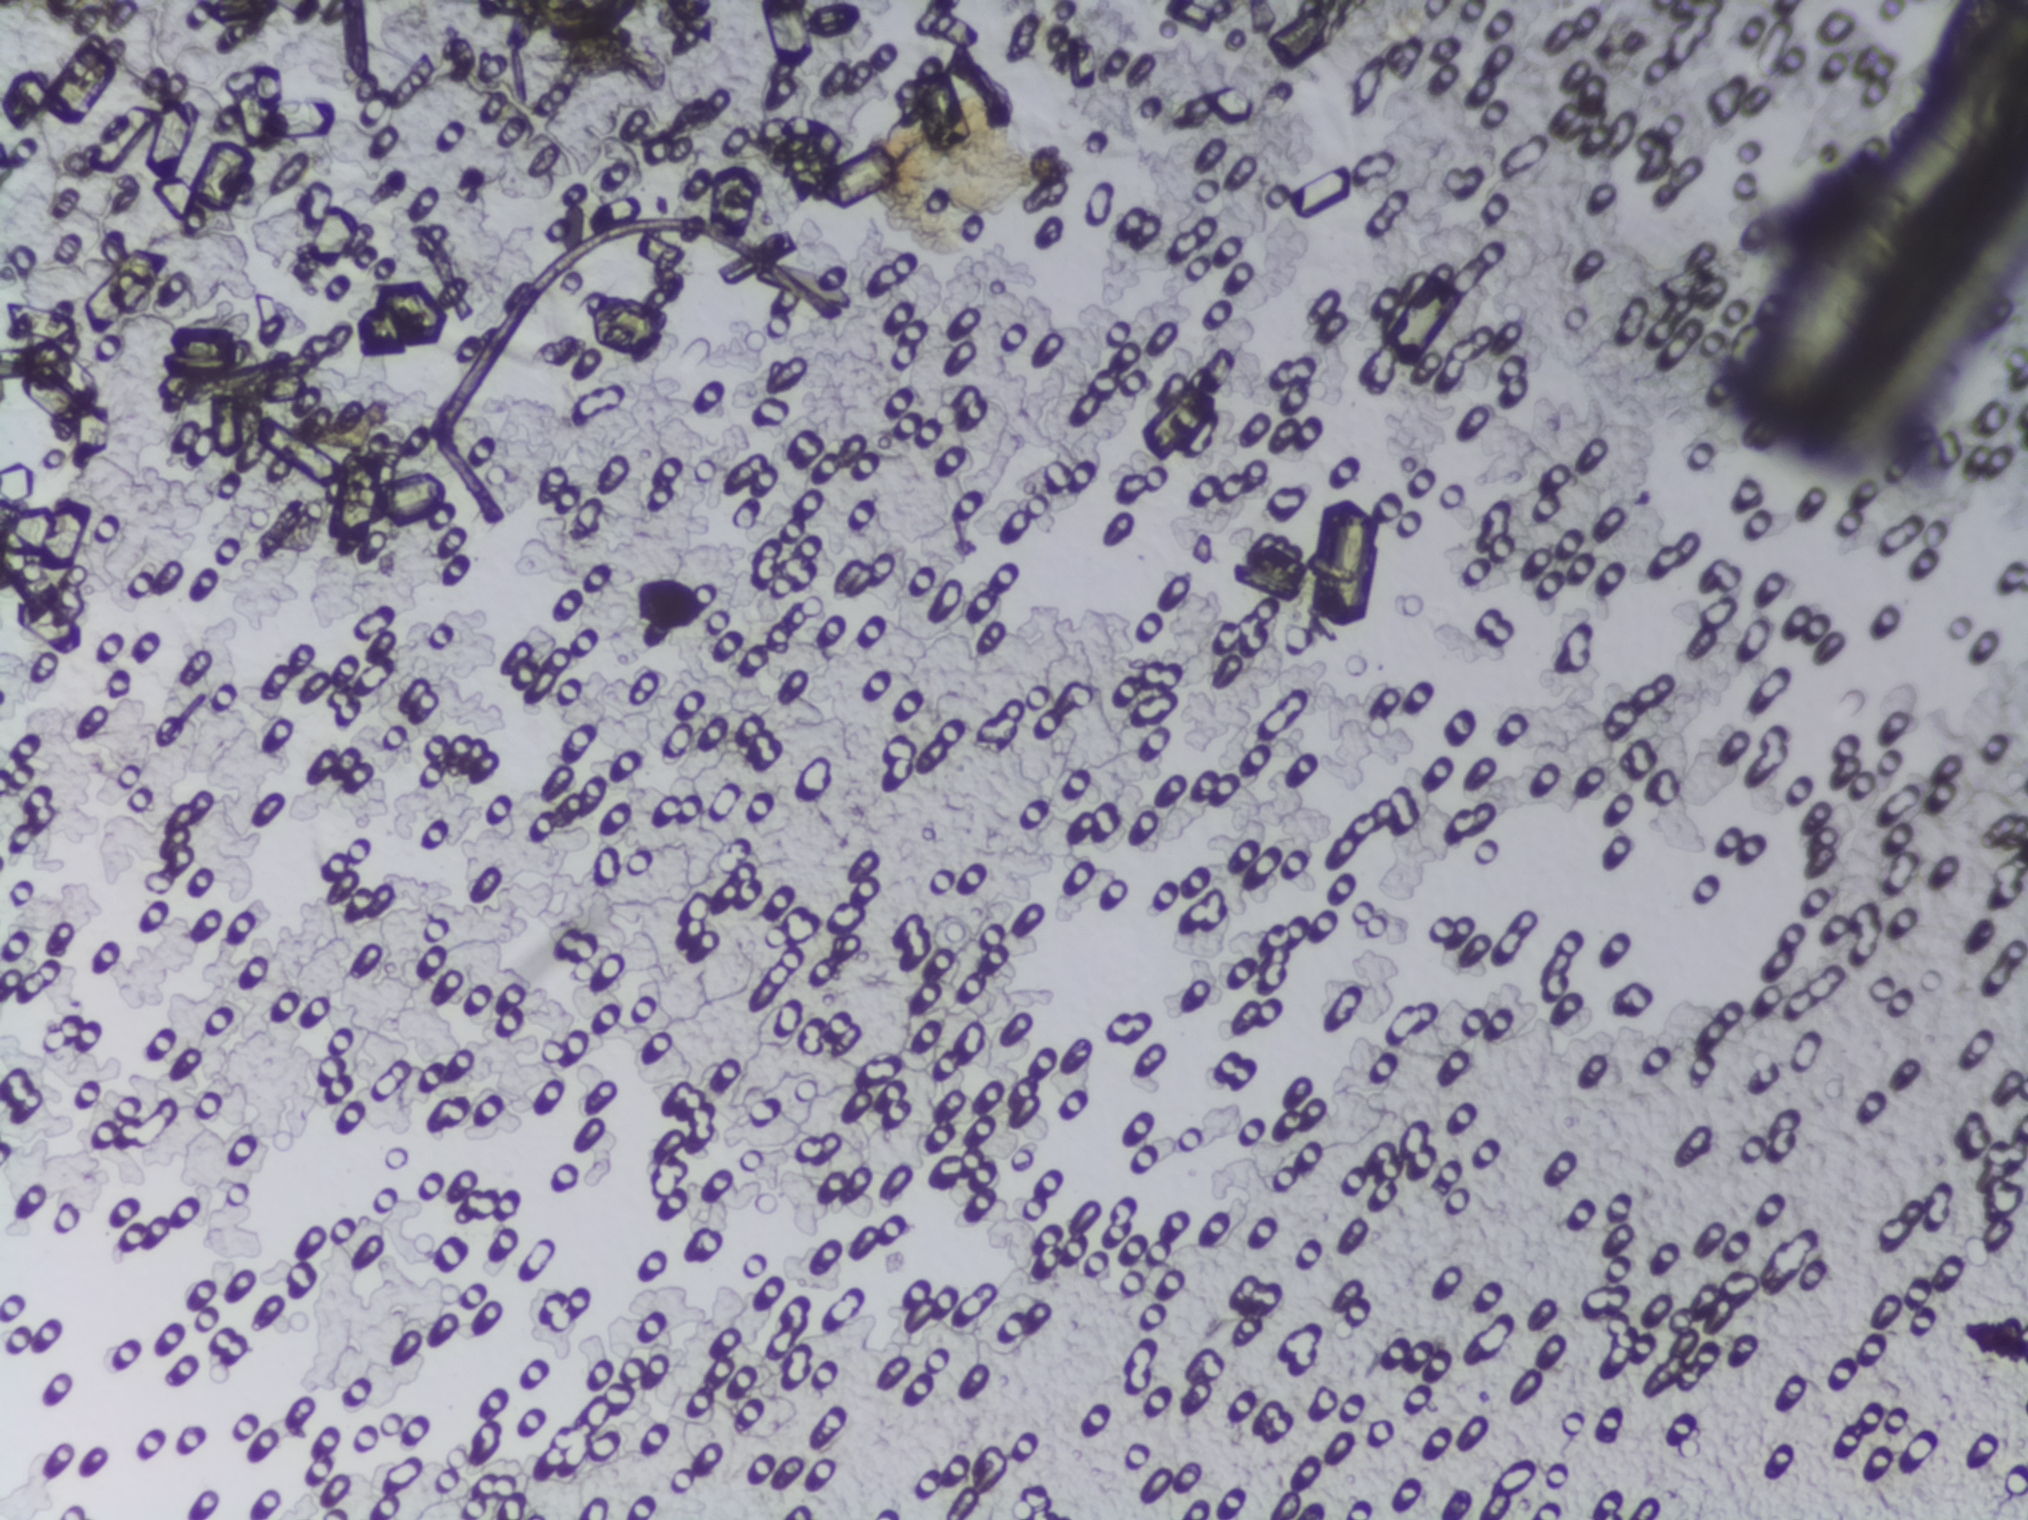
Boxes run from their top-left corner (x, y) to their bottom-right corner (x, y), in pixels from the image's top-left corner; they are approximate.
The expert annotation marks no Schistosoma egg in this field of view.
Microscope photograph (4× objective) of a membrane that a urine sample was filtered through. The image covers about 1.5 × 1.1 mm of the membrane.